Urine filtration membrane under a 4× objective, photographed by an automated digital microscope.
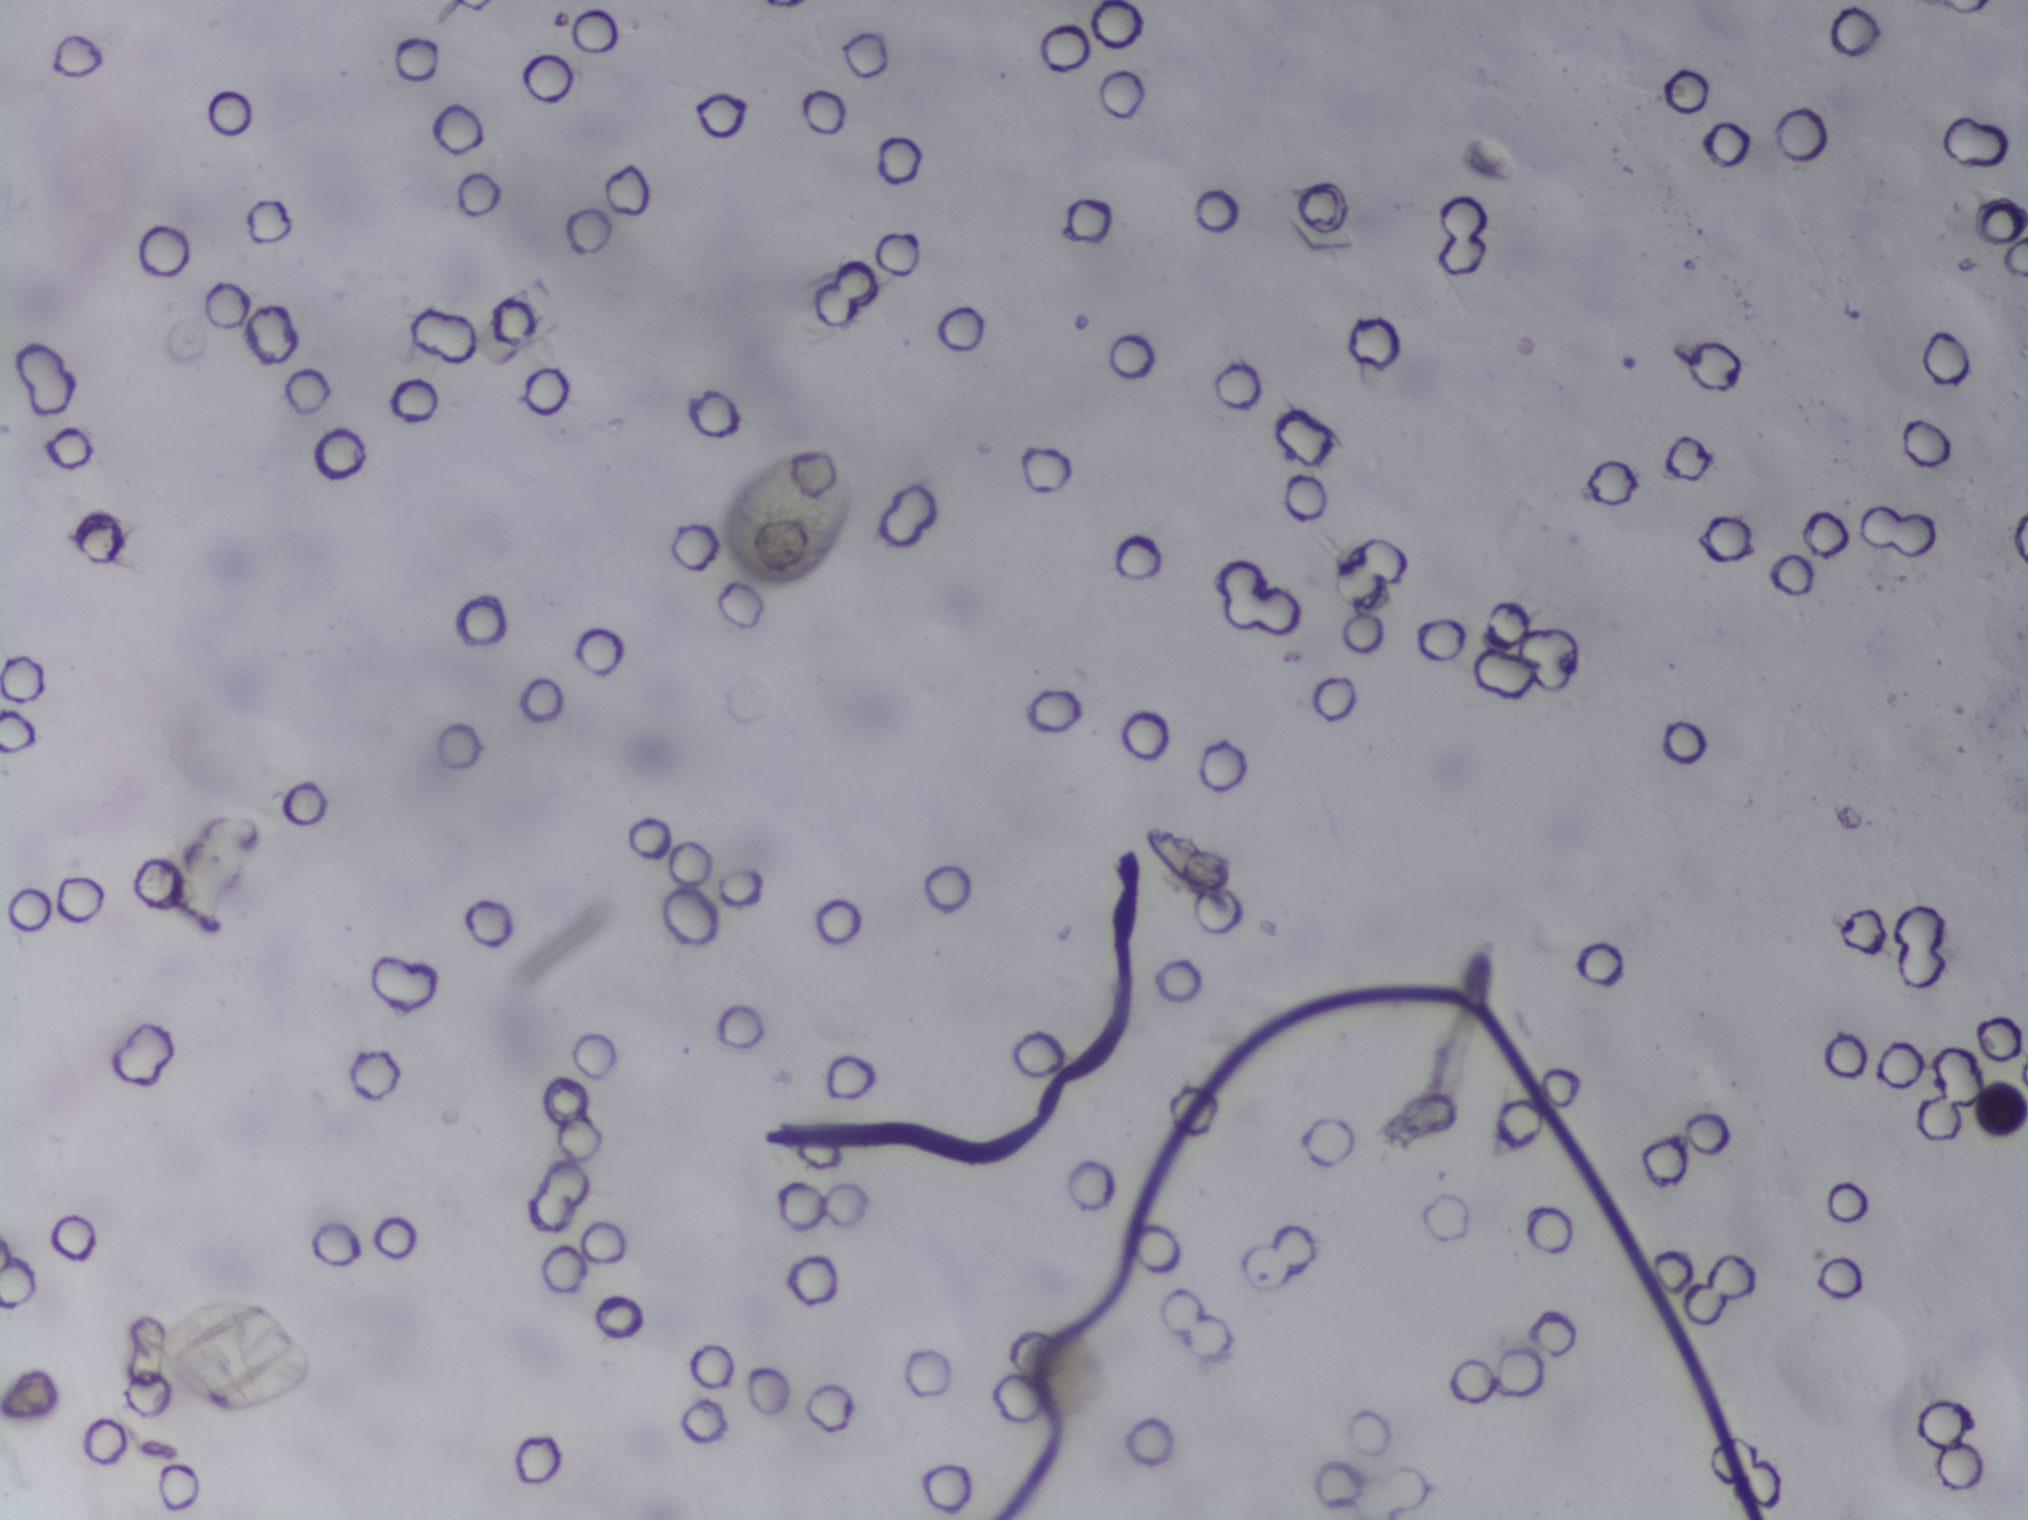
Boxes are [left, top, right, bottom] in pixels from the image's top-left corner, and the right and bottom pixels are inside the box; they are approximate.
{"schistosoma_egg_areas_xyxy_px": [[137, 1295, 316, 1413]]}
An outlined area can hold more than one egg. Any one outlined egg may, rarely, be S. mansoni rather than S. haematobium.